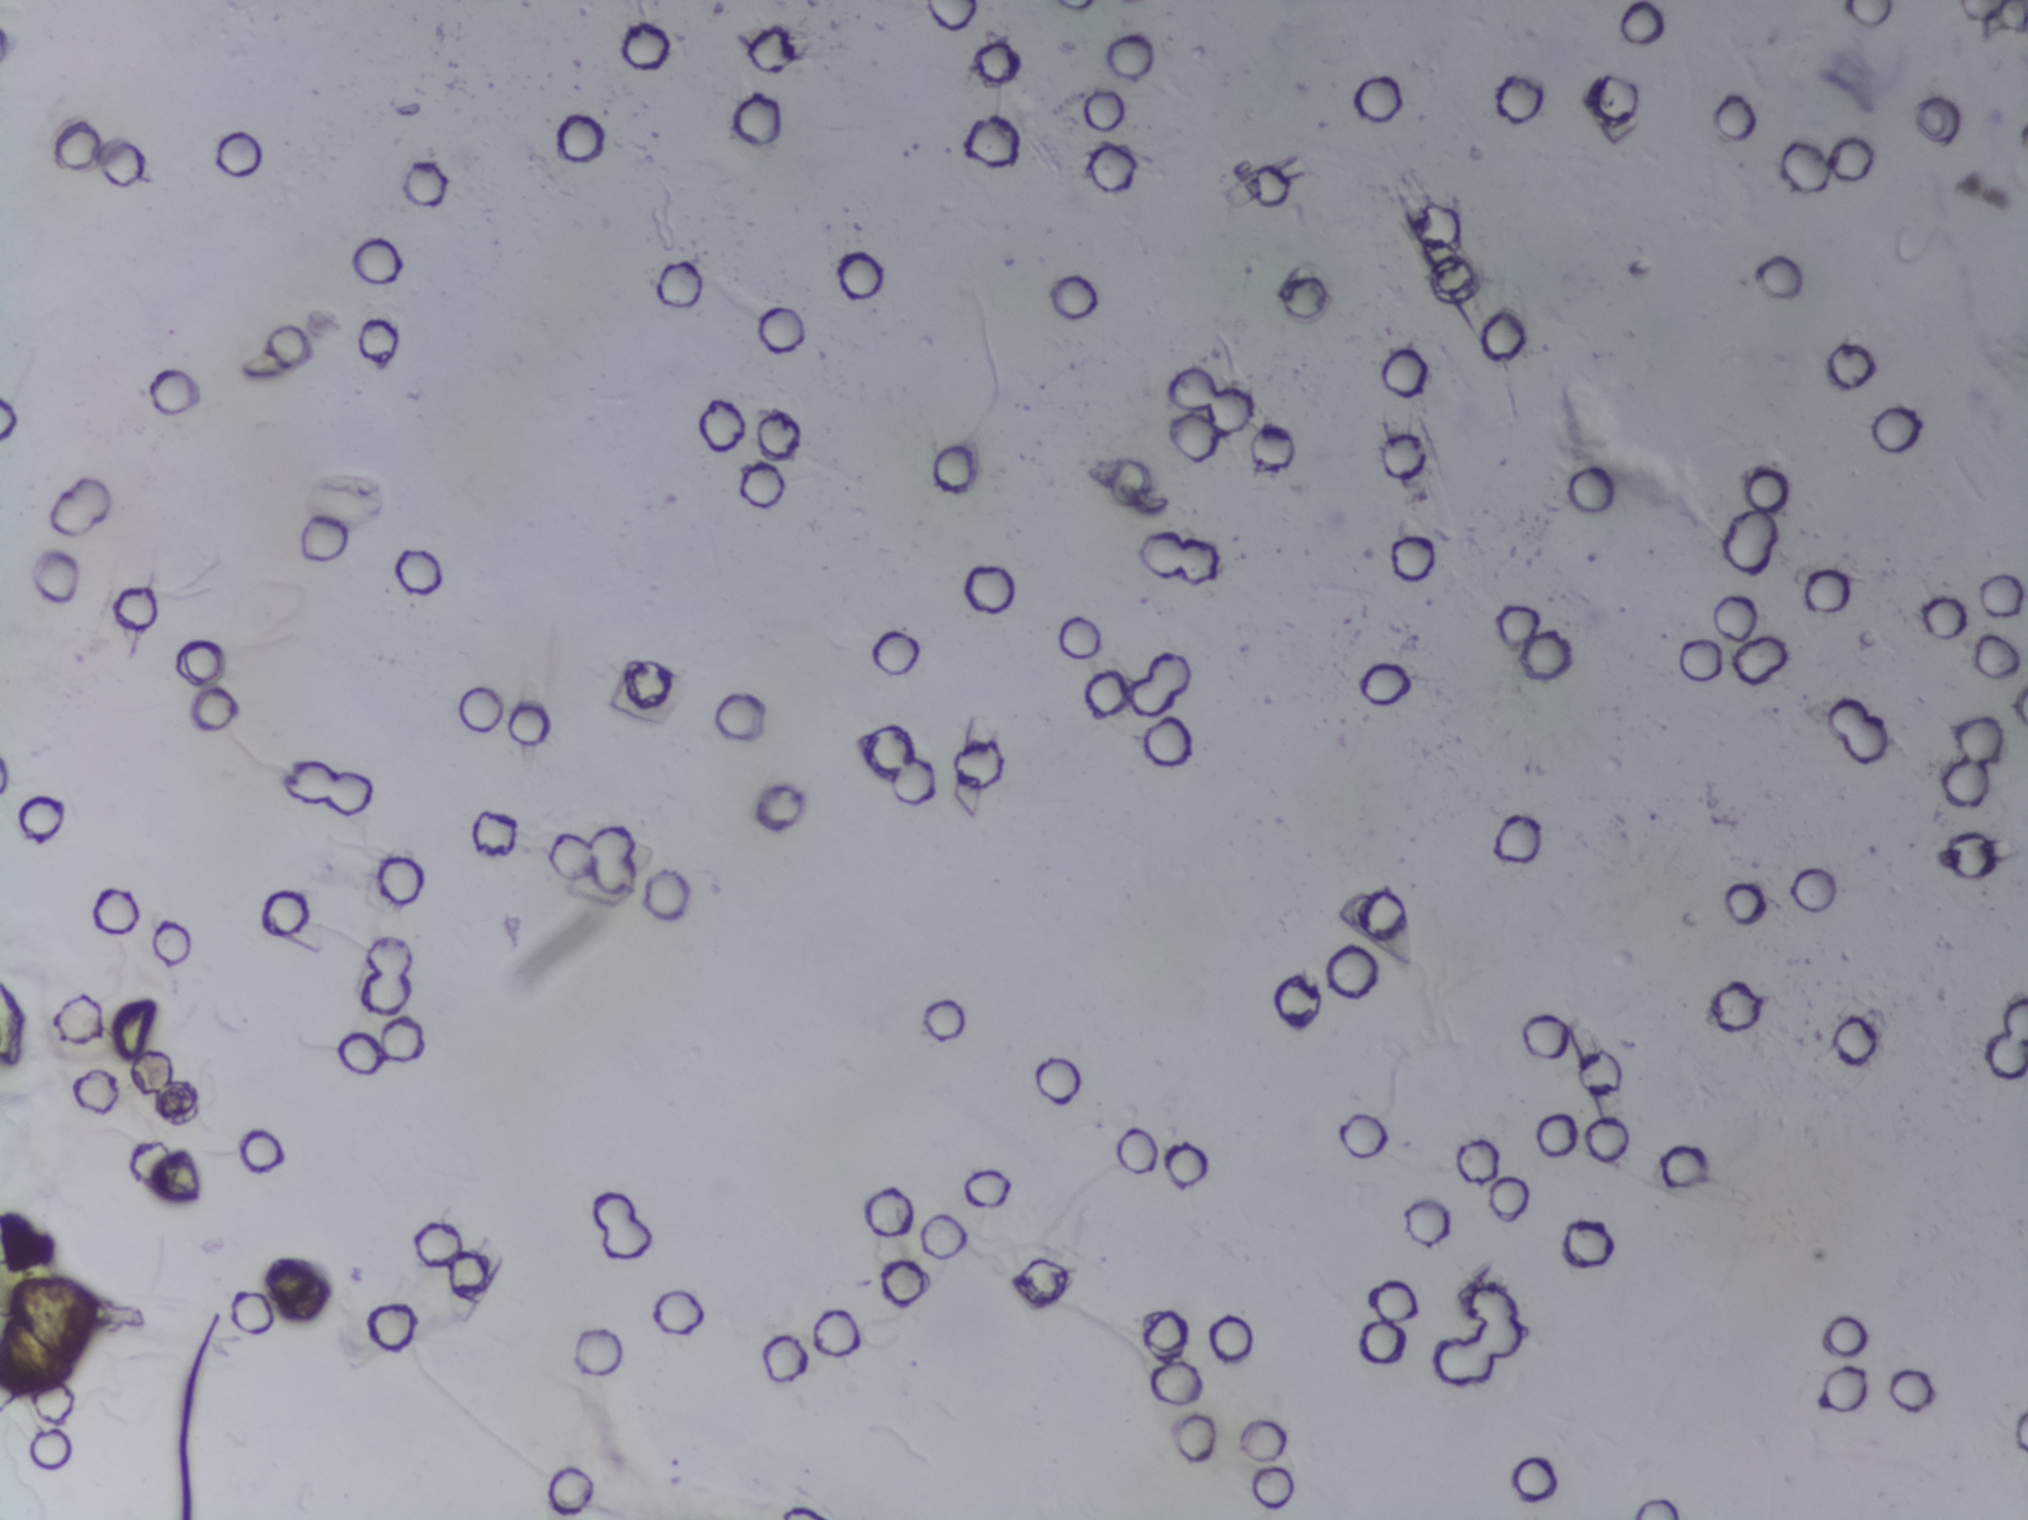
Urine filtration membrane under a 4× objective, photographed by an automated digital microscope.
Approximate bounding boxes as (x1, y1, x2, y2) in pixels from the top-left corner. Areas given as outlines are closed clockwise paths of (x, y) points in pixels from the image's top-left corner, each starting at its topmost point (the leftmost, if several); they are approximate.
No Schistosoma egg is outlined in this image's expert annotation.